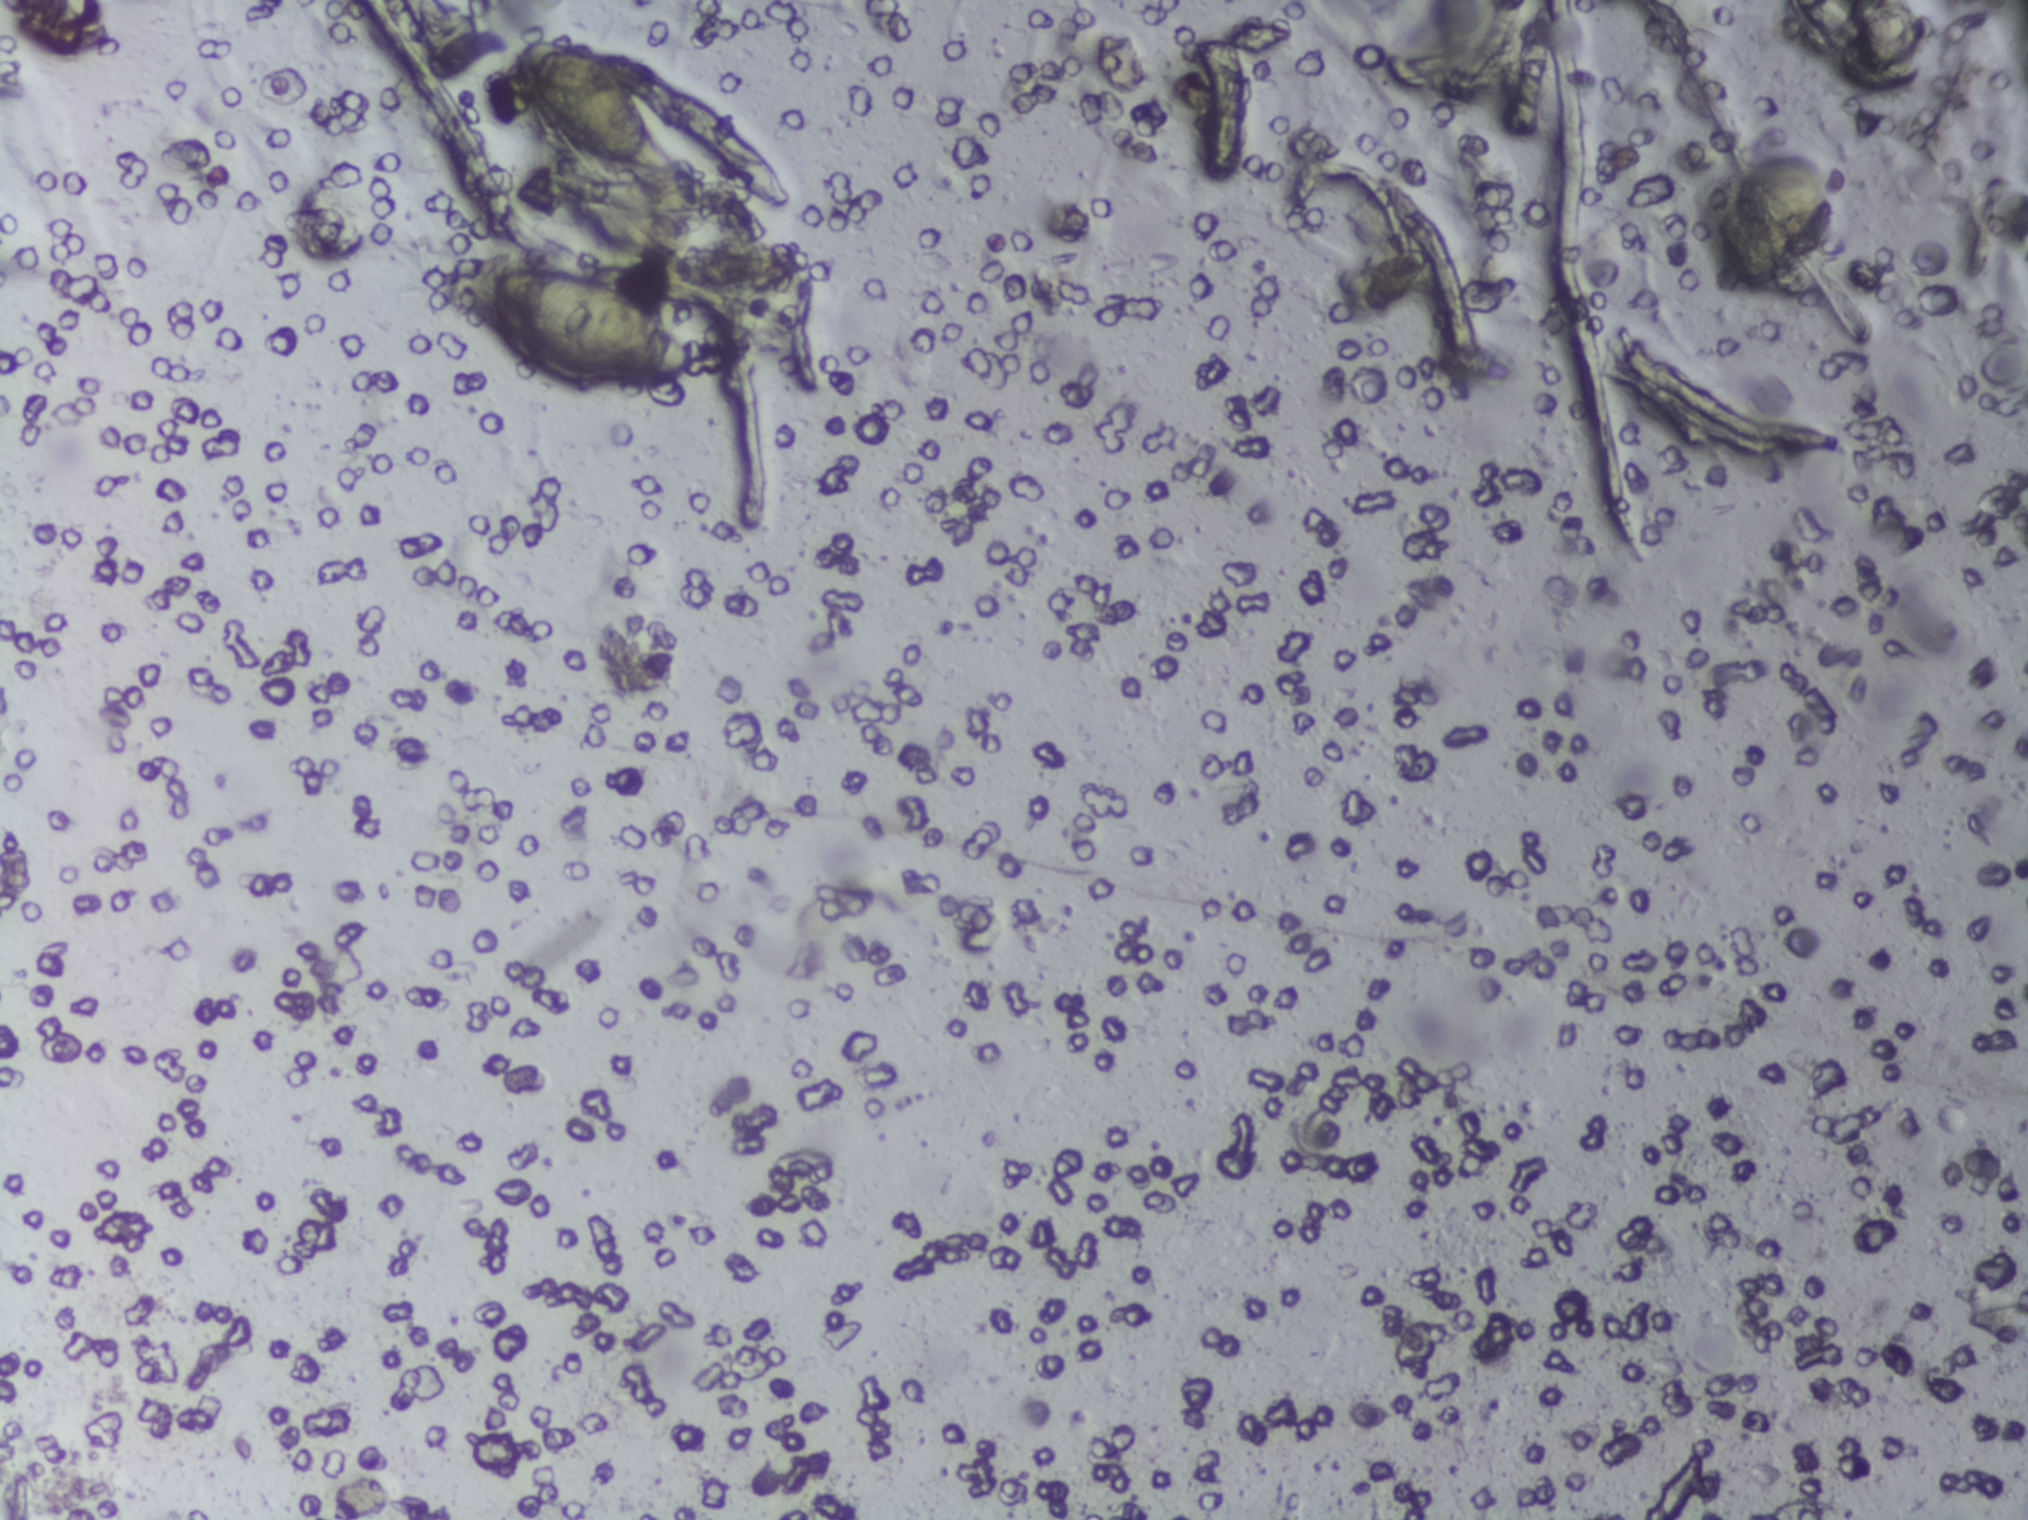
Photomicrograph of a urine filtration membrane, 4× objective. The image covers about 1.5 × 1.1 mm of the membrane.
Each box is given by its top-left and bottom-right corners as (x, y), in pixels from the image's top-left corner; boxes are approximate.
Schistosoma eggs are outlined in the expert annotation at top-left (452, 261), bottom-right (698, 396) and top-left (516, 36), bottom-right (657, 172). An outlined area can hold more than one egg.